Photograph from an automated digital microscope: urine filter membrane, 4× objective. The image covers about 1.5 × 1.1 mm of the membrane.
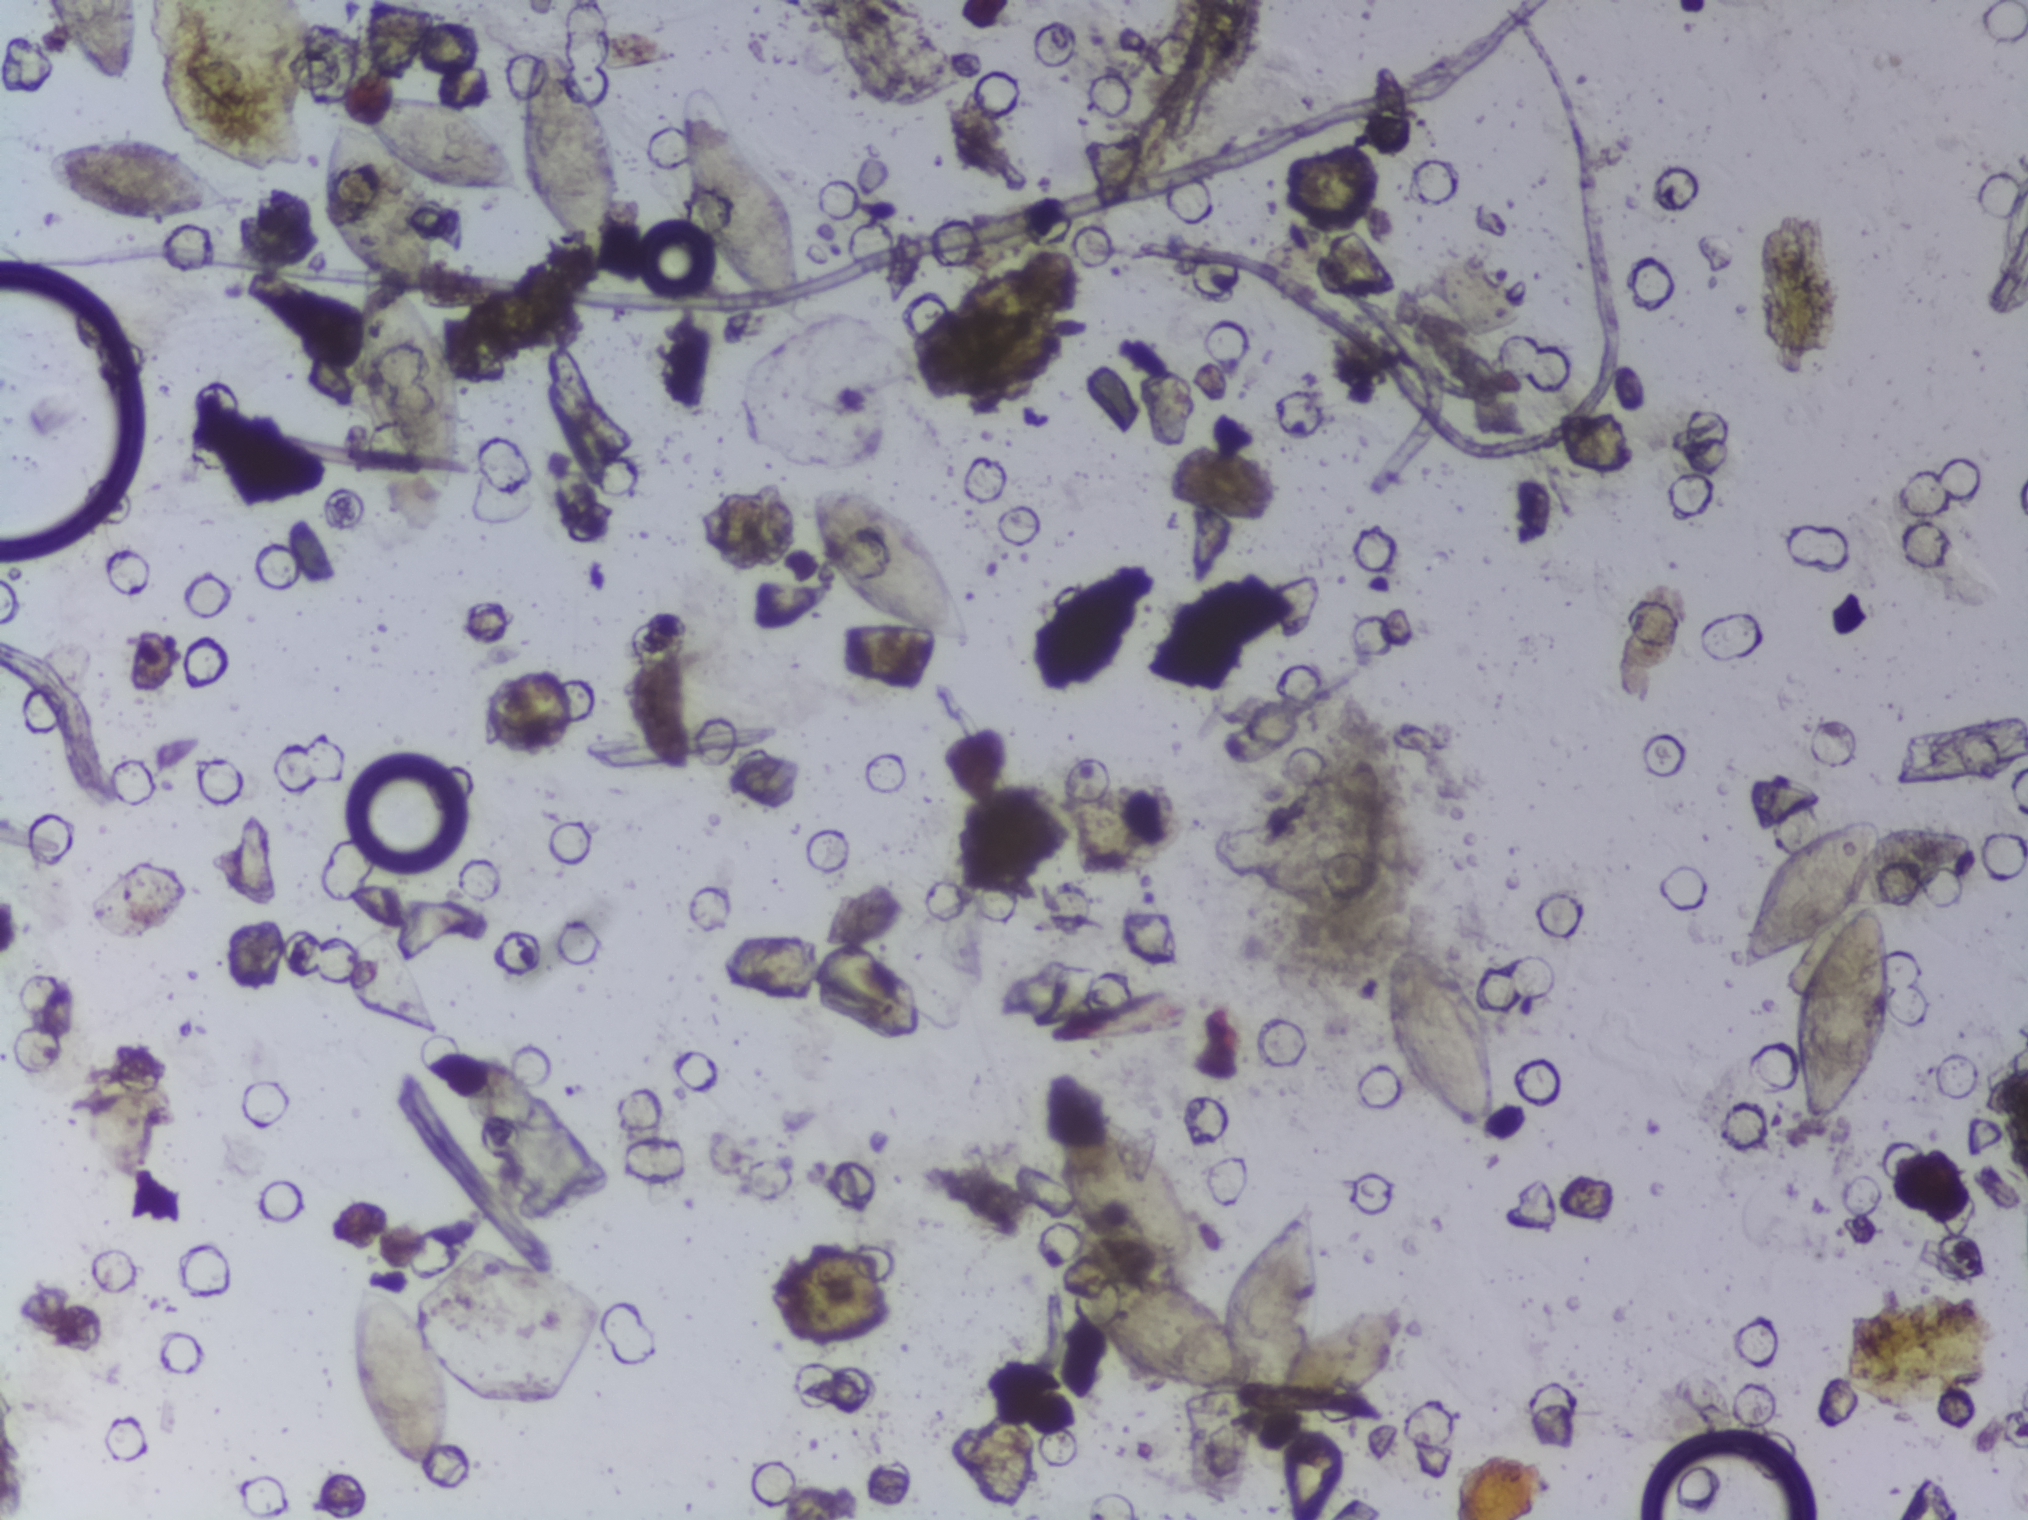
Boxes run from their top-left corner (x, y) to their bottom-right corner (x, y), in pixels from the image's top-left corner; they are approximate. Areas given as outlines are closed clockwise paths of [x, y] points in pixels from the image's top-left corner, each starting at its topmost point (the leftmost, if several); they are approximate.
Areas outlined as Schistosoma eggs: box (42, 0) to (137, 84) (reaching the top edge of the frame); box (47, 137) to (244, 224); outline [542, 47], [583, 74], [612, 133], [625, 190], [619, 249], [607, 279], [593, 279], [549, 240], [521, 207], [519, 194], [428, 185], [439, 213], [439, 289], [421, 296], [454, 338], [469, 421], [454, 489], [434, 500], [358, 429], [346, 404], [341, 336], [354, 271], [318, 219], [313, 163], [327, 126], [345, 118], [345, 104], [369, 95], [453, 98], [491, 125], [515, 160], [526, 69] (eggs clustered together); box (346, 1283) to (454, 1480); box (674, 87) to (813, 330); box (806, 485) to (978, 655); outline [1053, 1081], [1120, 1104], [1163, 1149], [1195, 1209], [1203, 1273], [1189, 1284], [1209, 1298], [1243, 1253], [1269, 1237], [1299, 1204], [1315, 1202], [1325, 1320], [1383, 1300], [1401, 1307], [1402, 1337], [1369, 1394], [1326, 1418], [1284, 1416], [1251, 1430], [1221, 1390], [1194, 1392], [1139, 1375], [1103, 1349], [1074, 1310], [1054, 1259], [1060, 1238], [1083, 1235], [1066, 1211], [1049, 1147] (eggs clustered together); box (1384, 941) to (1502, 1140); outline [1874, 818], [1977, 834], [1980, 854], [1968, 869], [1885, 908], [1898, 958], [1895, 1033], [1878, 1071], [1826, 1126], [1810, 1133], [1793, 1083], [1786, 1000], [1794, 985], [1795, 996], [1803, 988], [1827, 940], [1750, 972], [1738, 971], [1738, 950], [1778, 854], [1821, 830]. An outlined area can hold more than one egg.